Photograph from an automated digital microscope: urine filter membrane, 4× objective. Field of view: about 1.5 mm wide and 1.1 mm high.
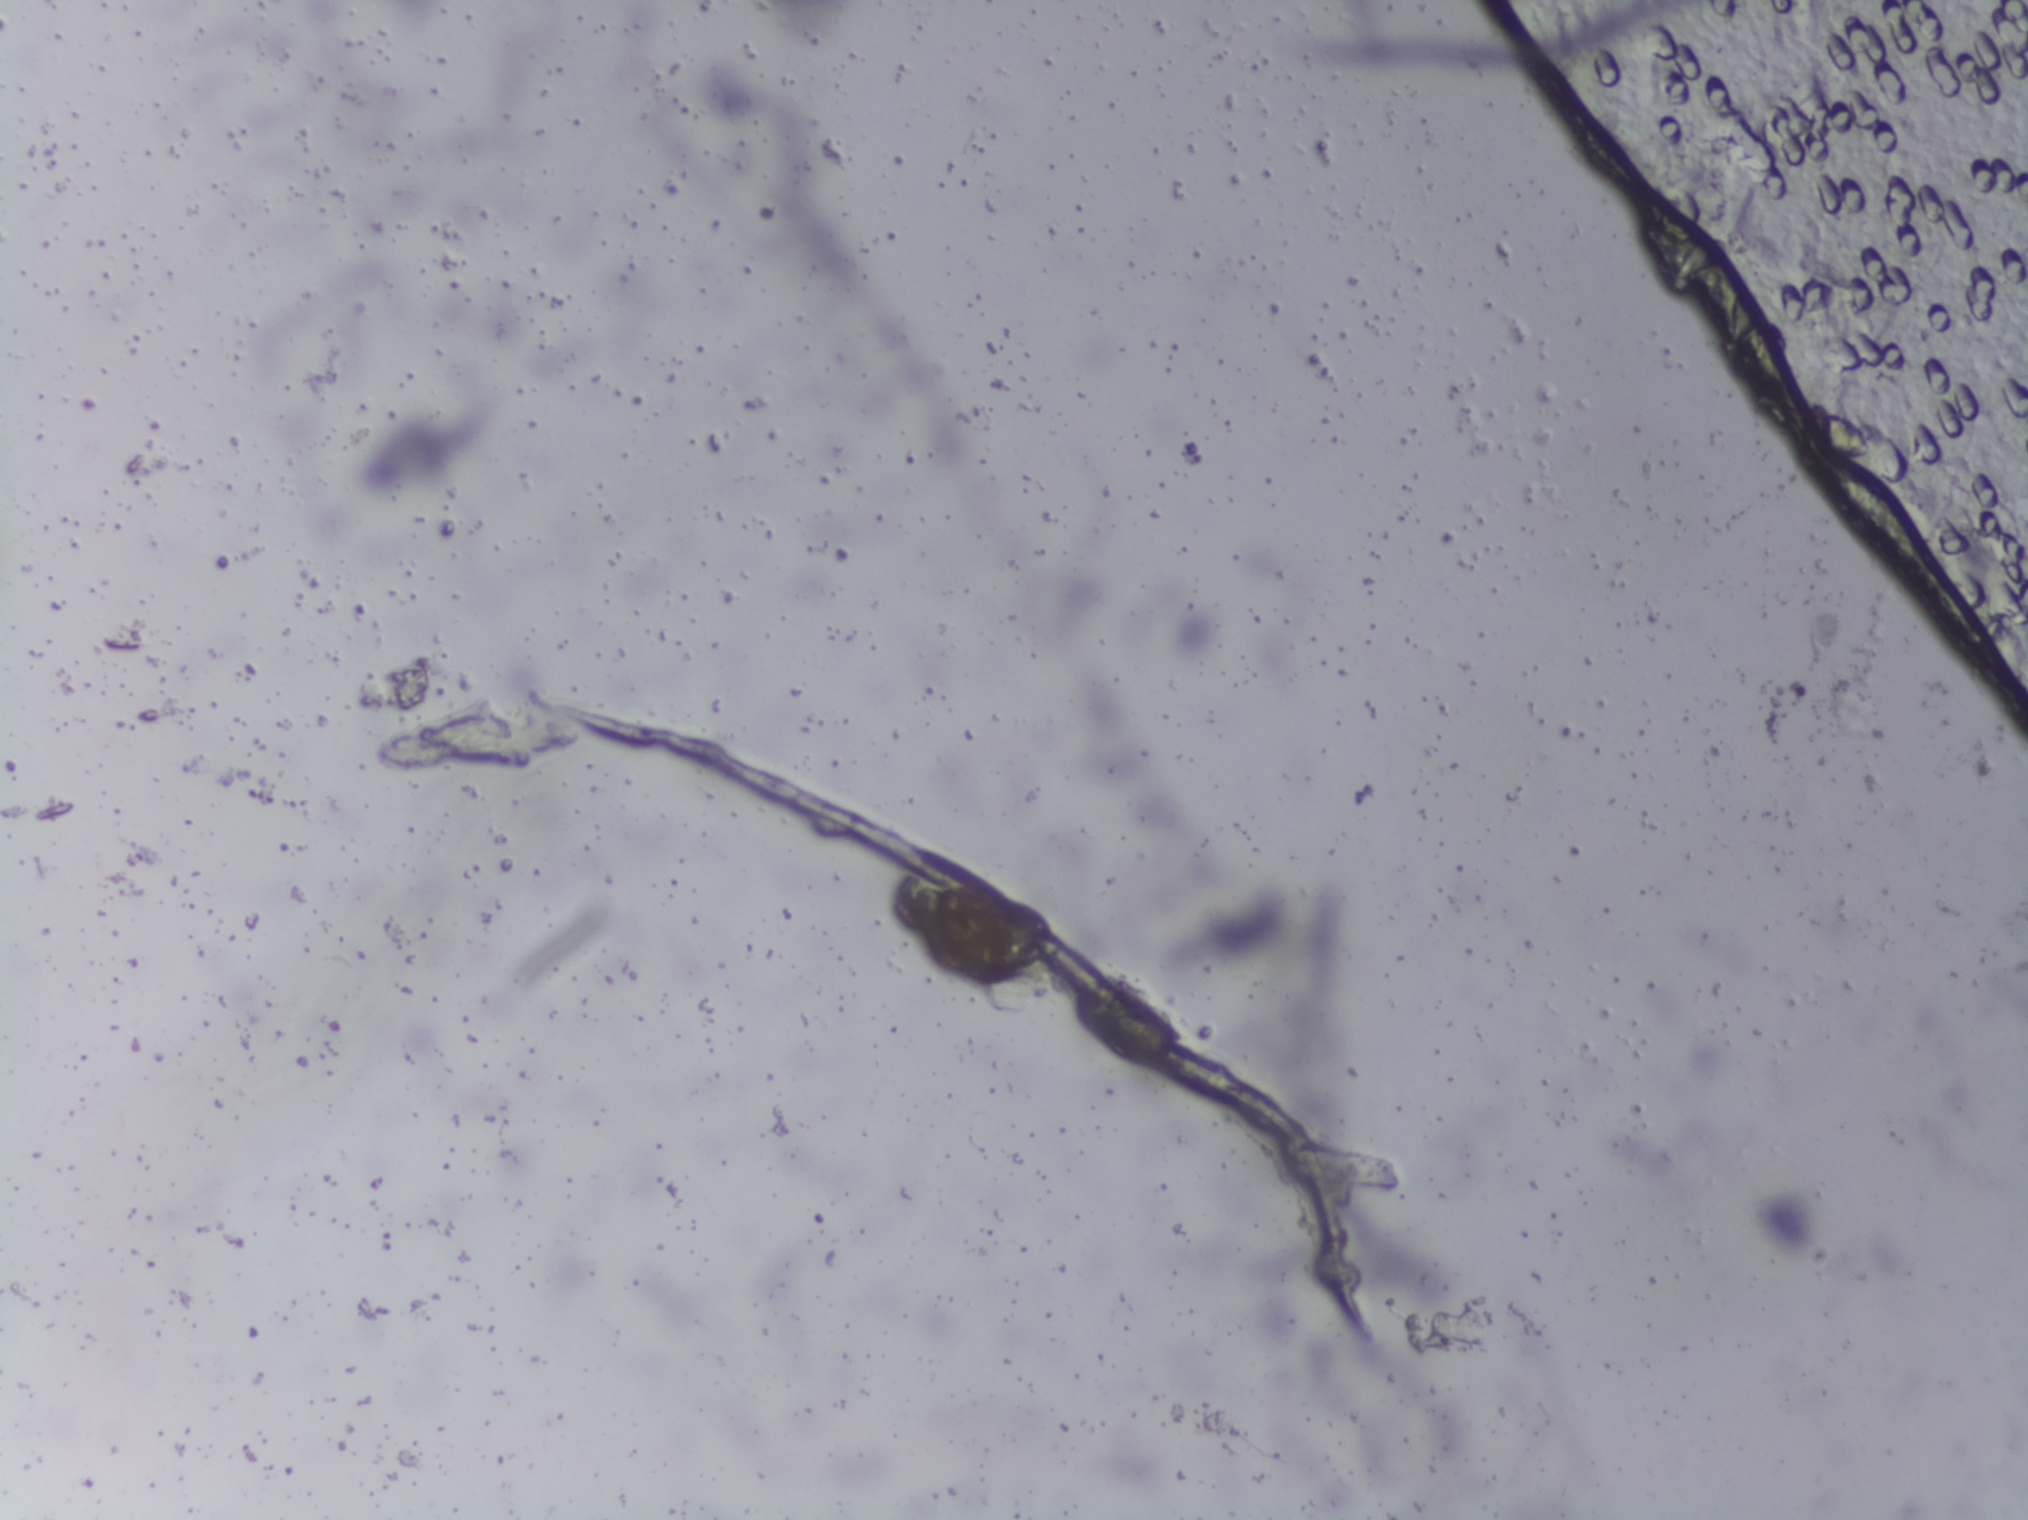
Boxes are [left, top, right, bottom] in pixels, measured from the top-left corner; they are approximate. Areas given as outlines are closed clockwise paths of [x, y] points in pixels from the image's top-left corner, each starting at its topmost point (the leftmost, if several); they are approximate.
The expert annotation marks no Schistosoma egg in this field of view.